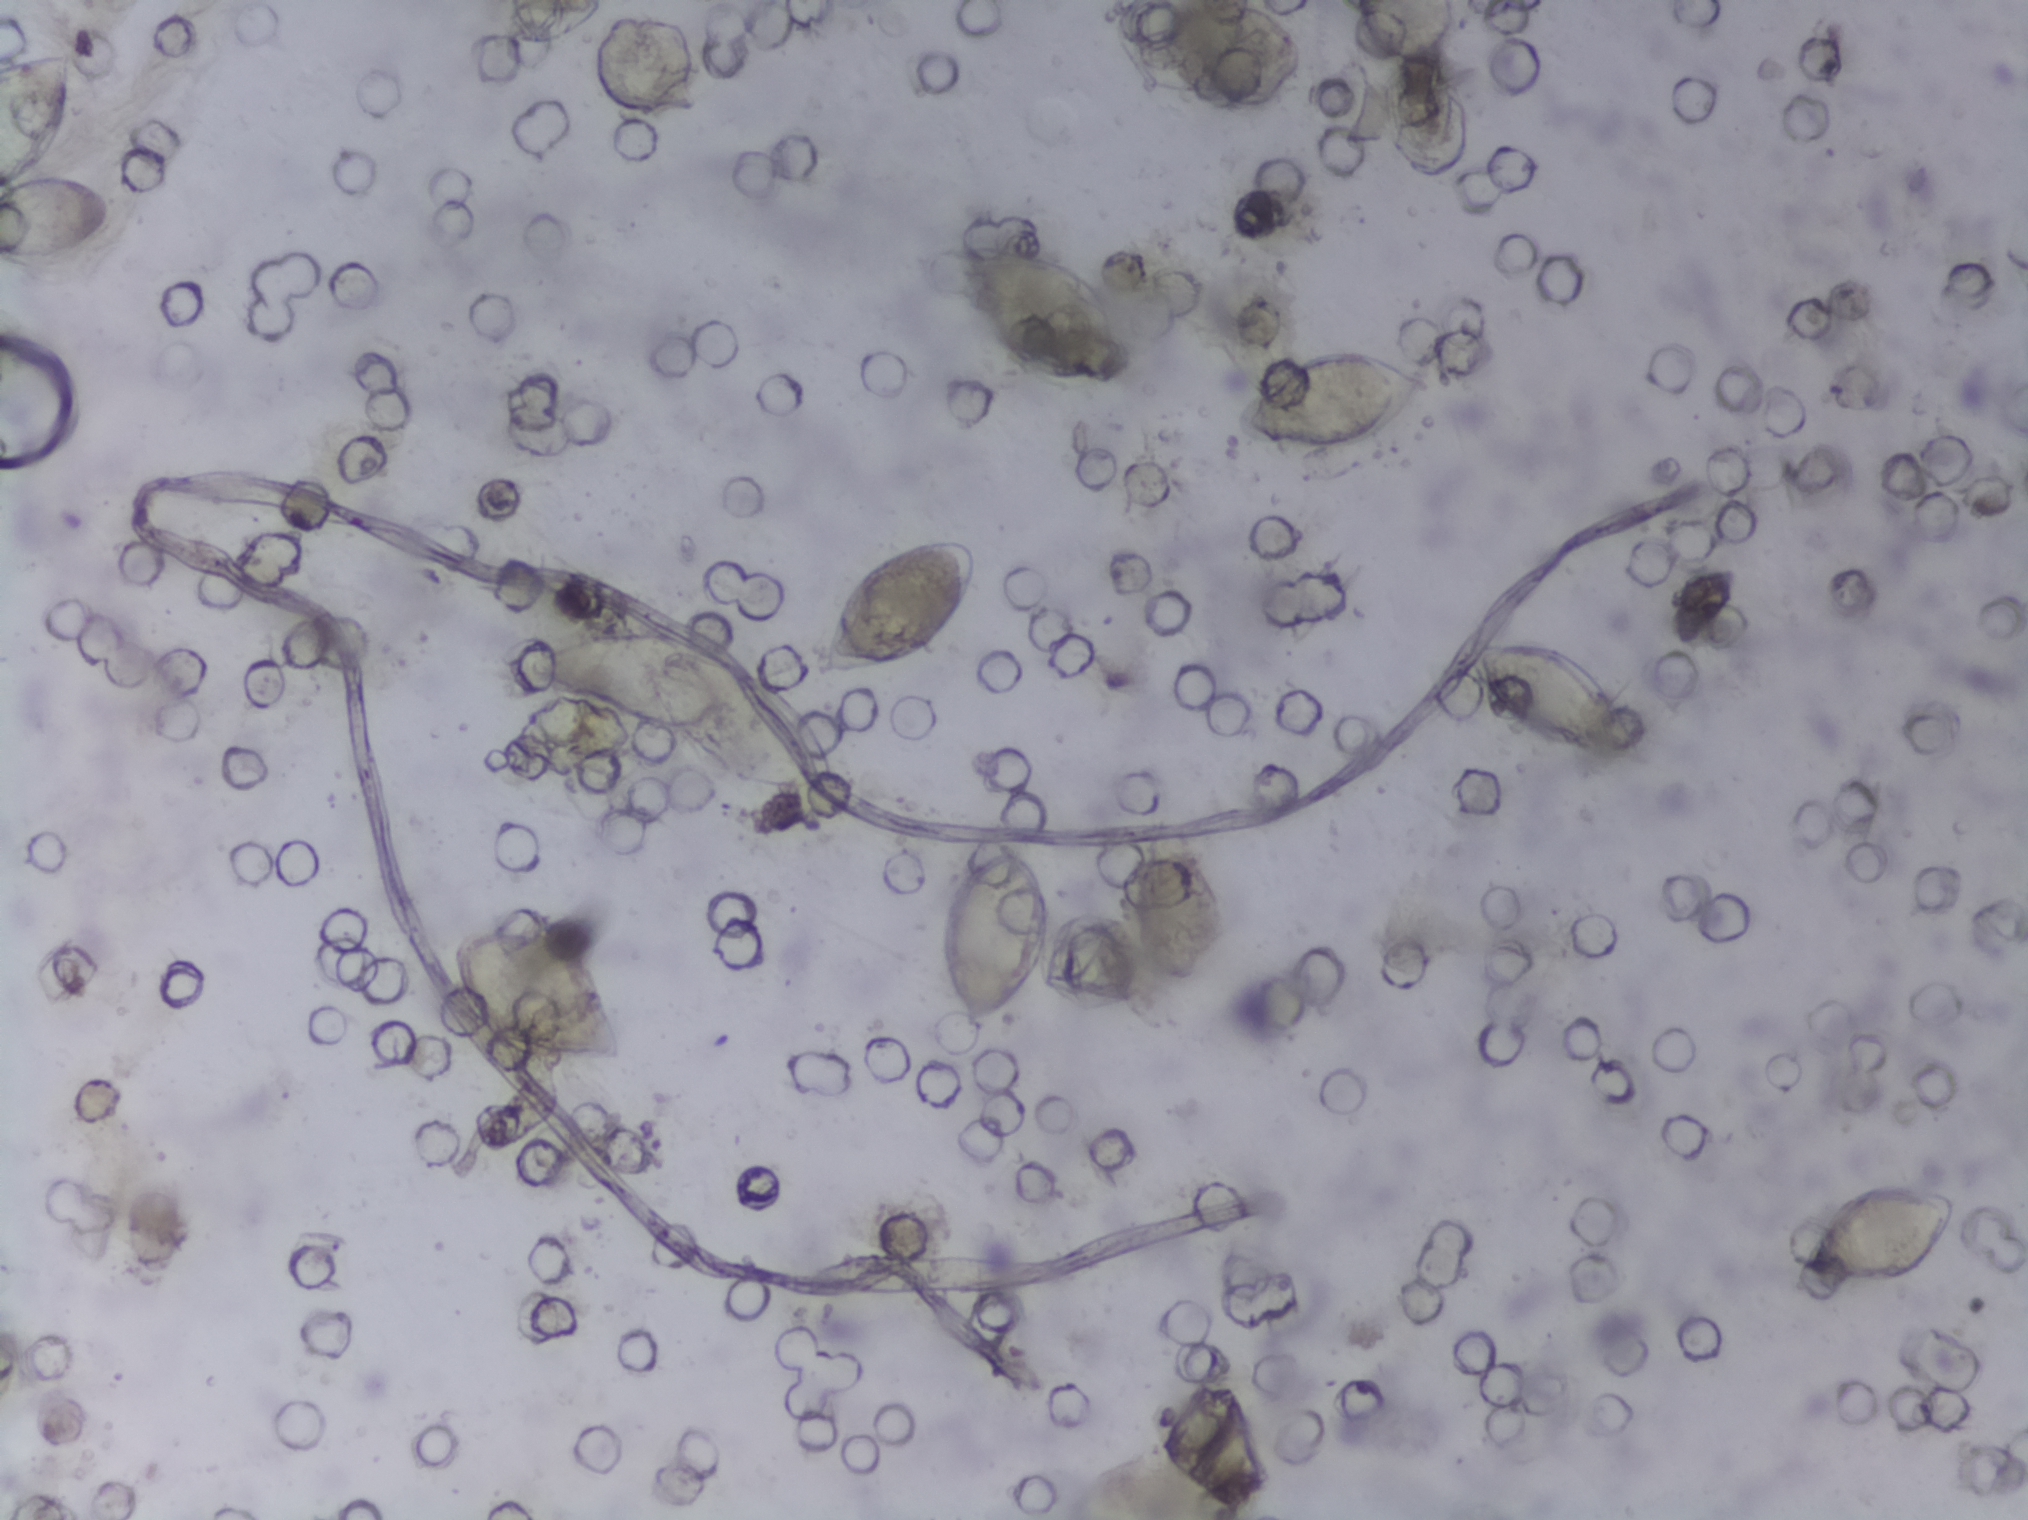
Urine filtration membrane under a 4× objective, photographed by an automated digital microscope.
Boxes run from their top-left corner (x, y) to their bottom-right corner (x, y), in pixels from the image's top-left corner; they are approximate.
Findings: nine areas outlined as Schistosoma eggs. Locations, left to right: (0, 41) to (113, 263) (reaching the left edge of the frame); (450, 920) to (623, 1067); (528, 632) to (840, 798); (812, 532) to (977, 679); (938, 842) to (1050, 1039); (960, 242) to (1126, 391); (1237, 345) to (1431, 454); (1472, 640) to (1642, 766); (1792, 1179) to (1966, 1296). About 5.1% of the image's pixels are marked (the marked pixels themselves, not the boxes around them). A single outlined area may contain several eggs.